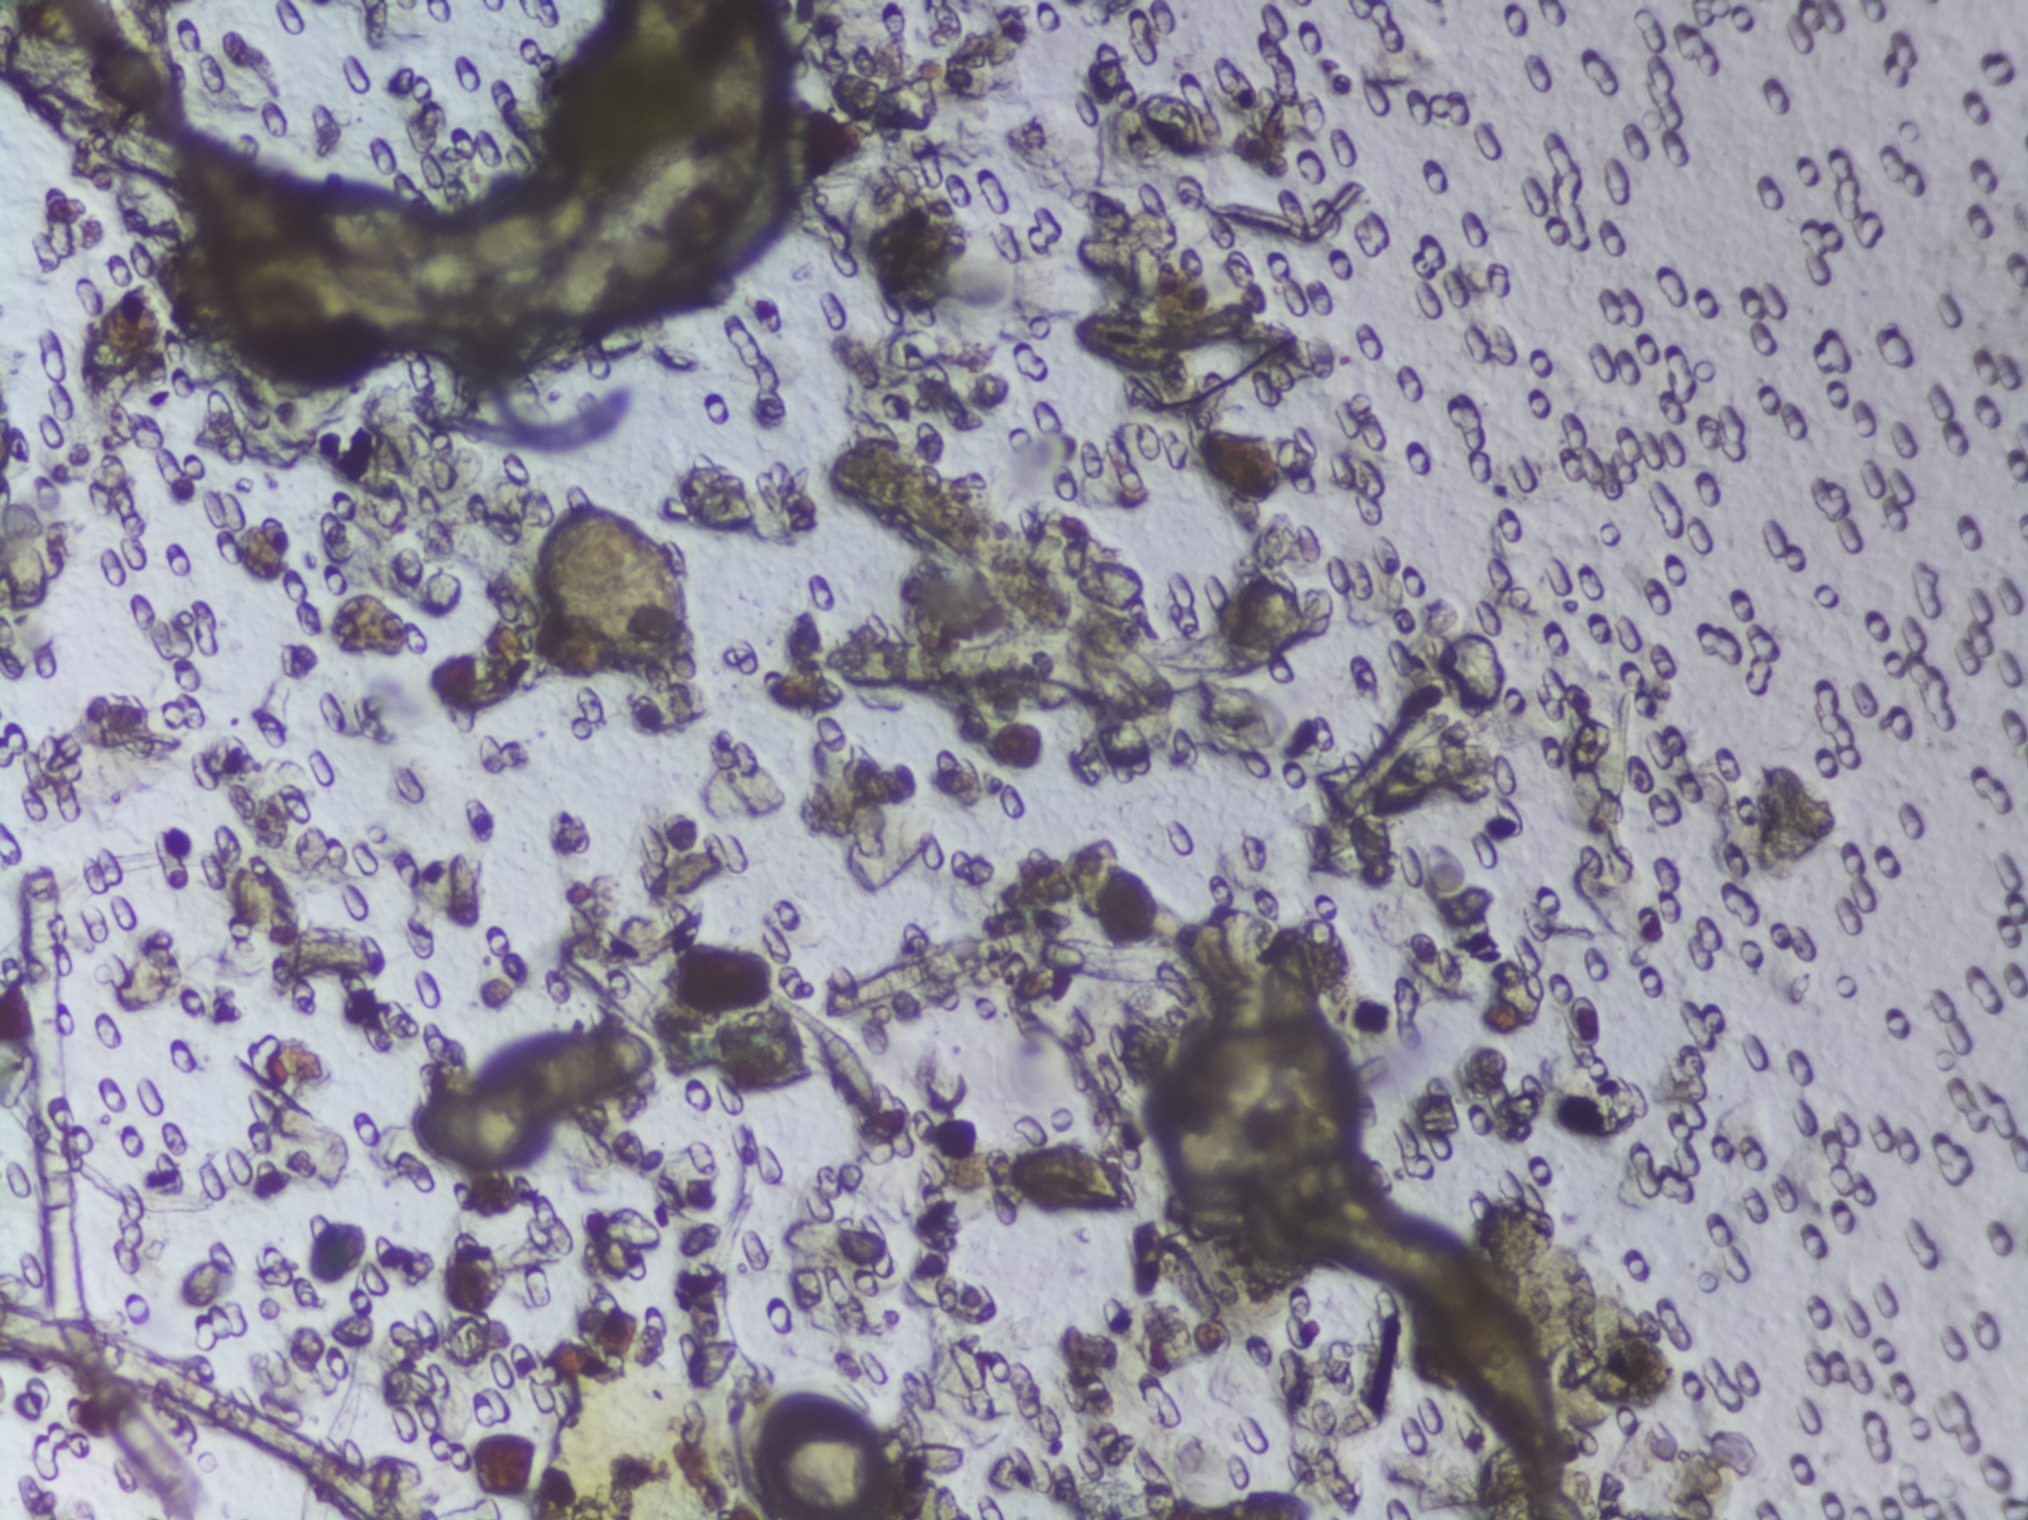
Photomicrograph of a urine filtration membrane, 4× objective.
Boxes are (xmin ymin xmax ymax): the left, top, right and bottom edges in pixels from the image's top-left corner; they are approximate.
Schistosoma eggs are outlined in three areas of this image, listed from left to right: (xmin=412 ymin=1030 xmax=656 ymax=1175); (xmin=1256 ymin=937 xmax=1344 ymax=1085); (xmin=1524 ymin=1476 xmax=1585 ymax=1519) (reaching the bottom edge of the frame). A single outlined area may contain several eggs.